Urine filtration membrane under a 4× objective, photographed by an automated digital microscope.
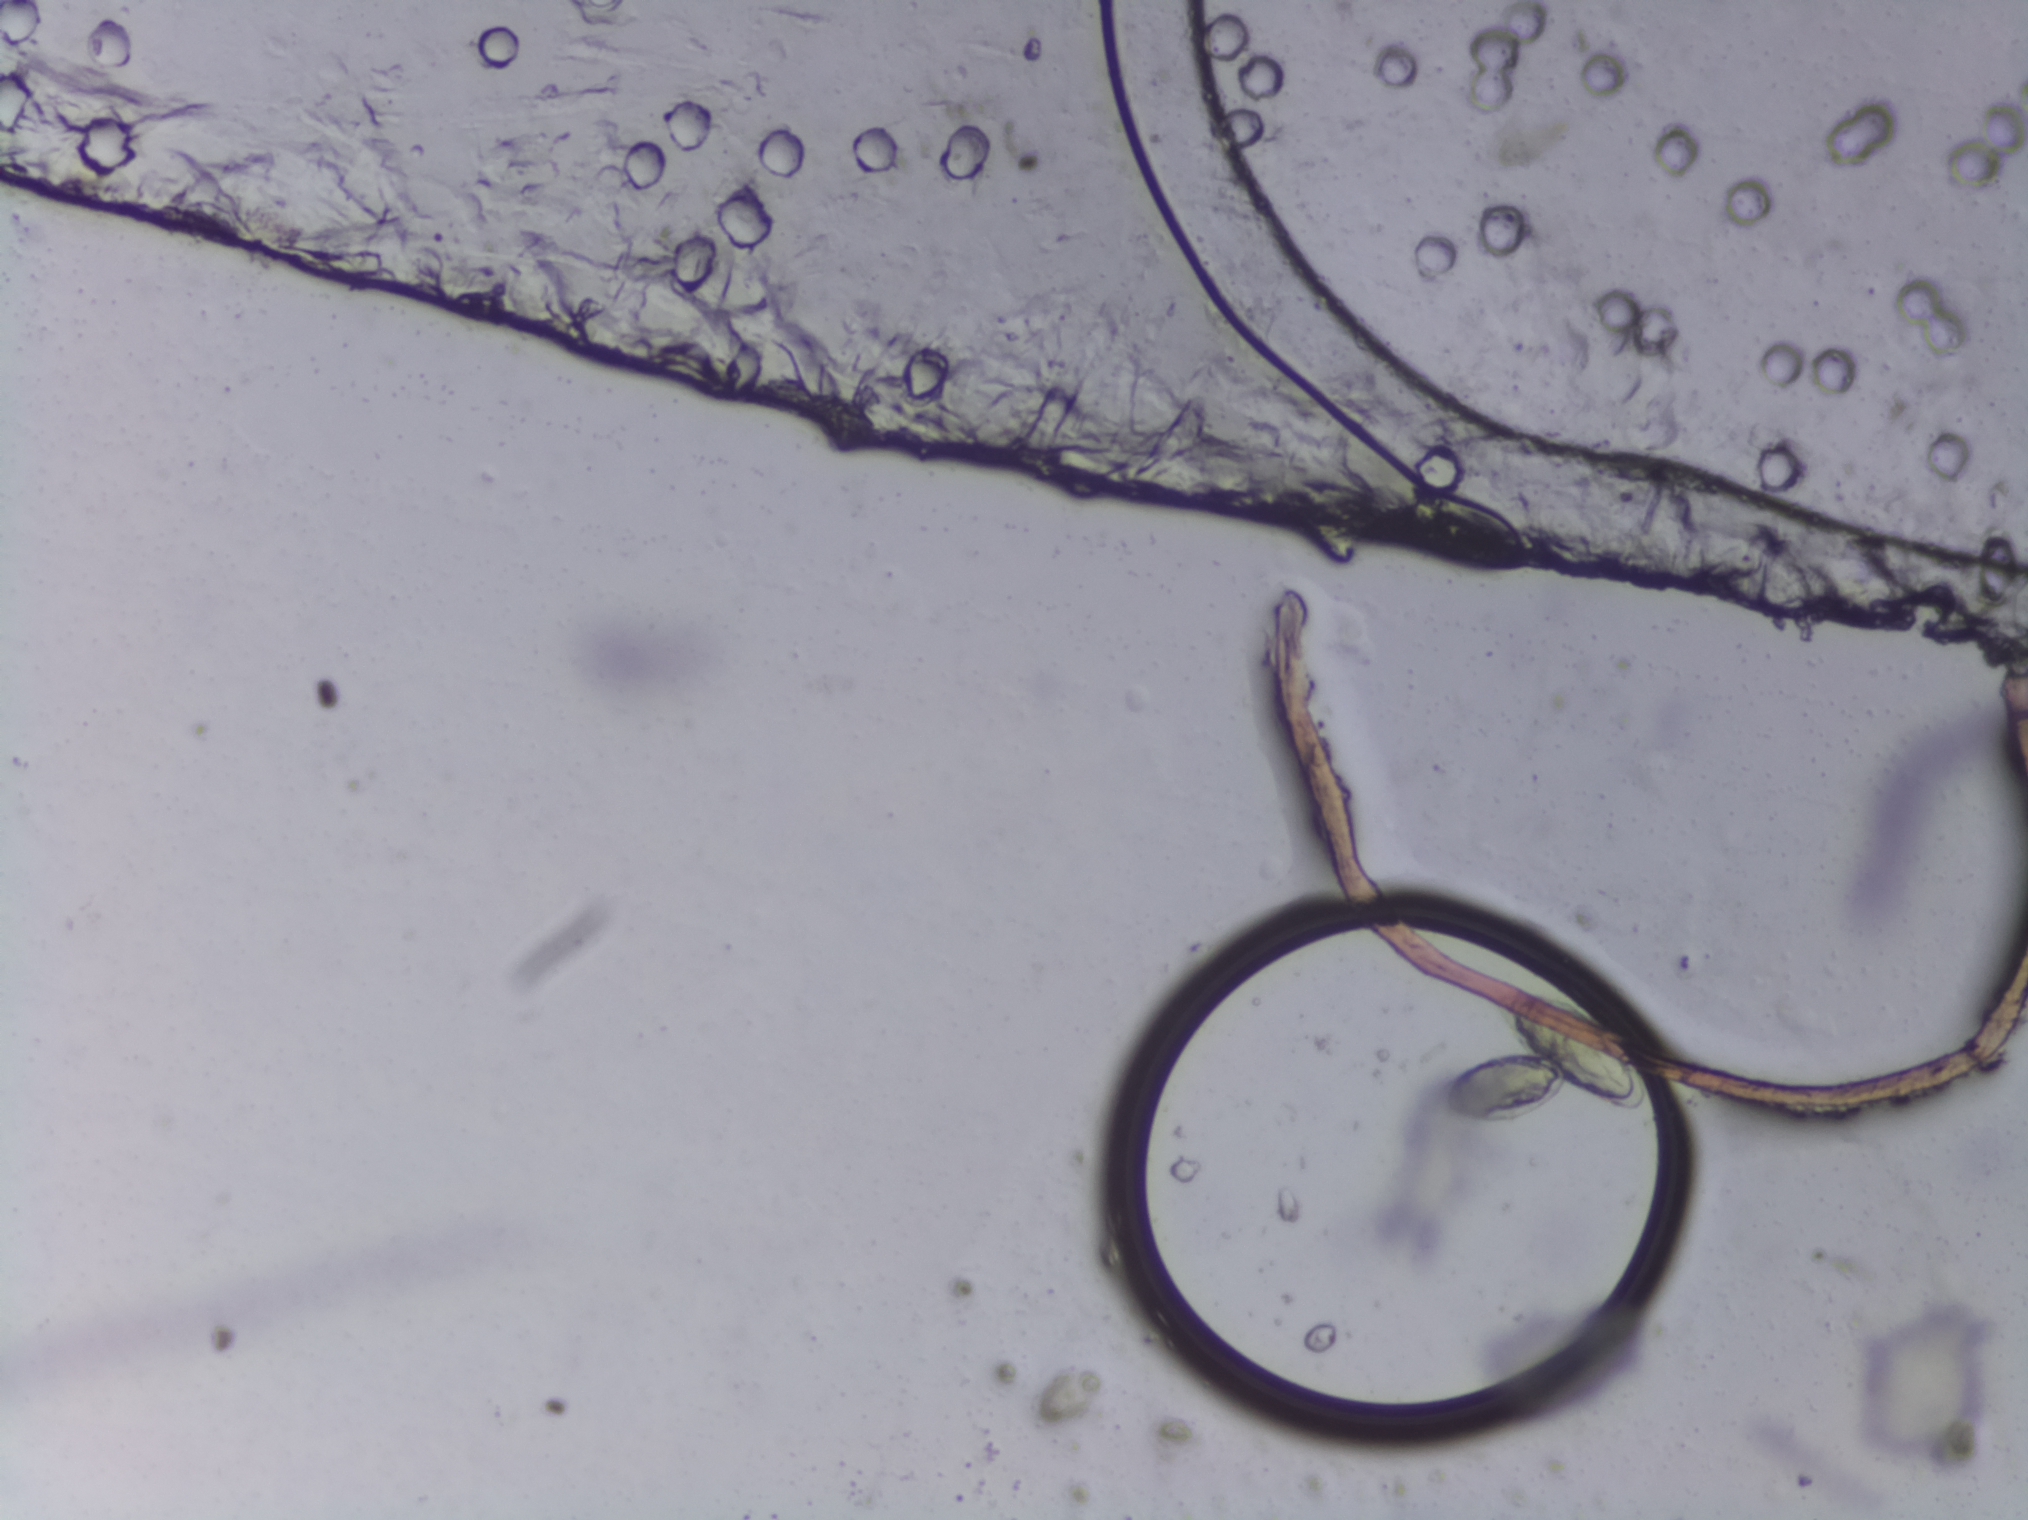
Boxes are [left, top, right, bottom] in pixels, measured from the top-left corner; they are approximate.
One area of this image is outlined as Schistosoma eggs: [1436, 987, 1650, 1125]. An outlined area can hold more than one egg. A marked egg may occasionally be S. mansoni rather than S. haematobium.